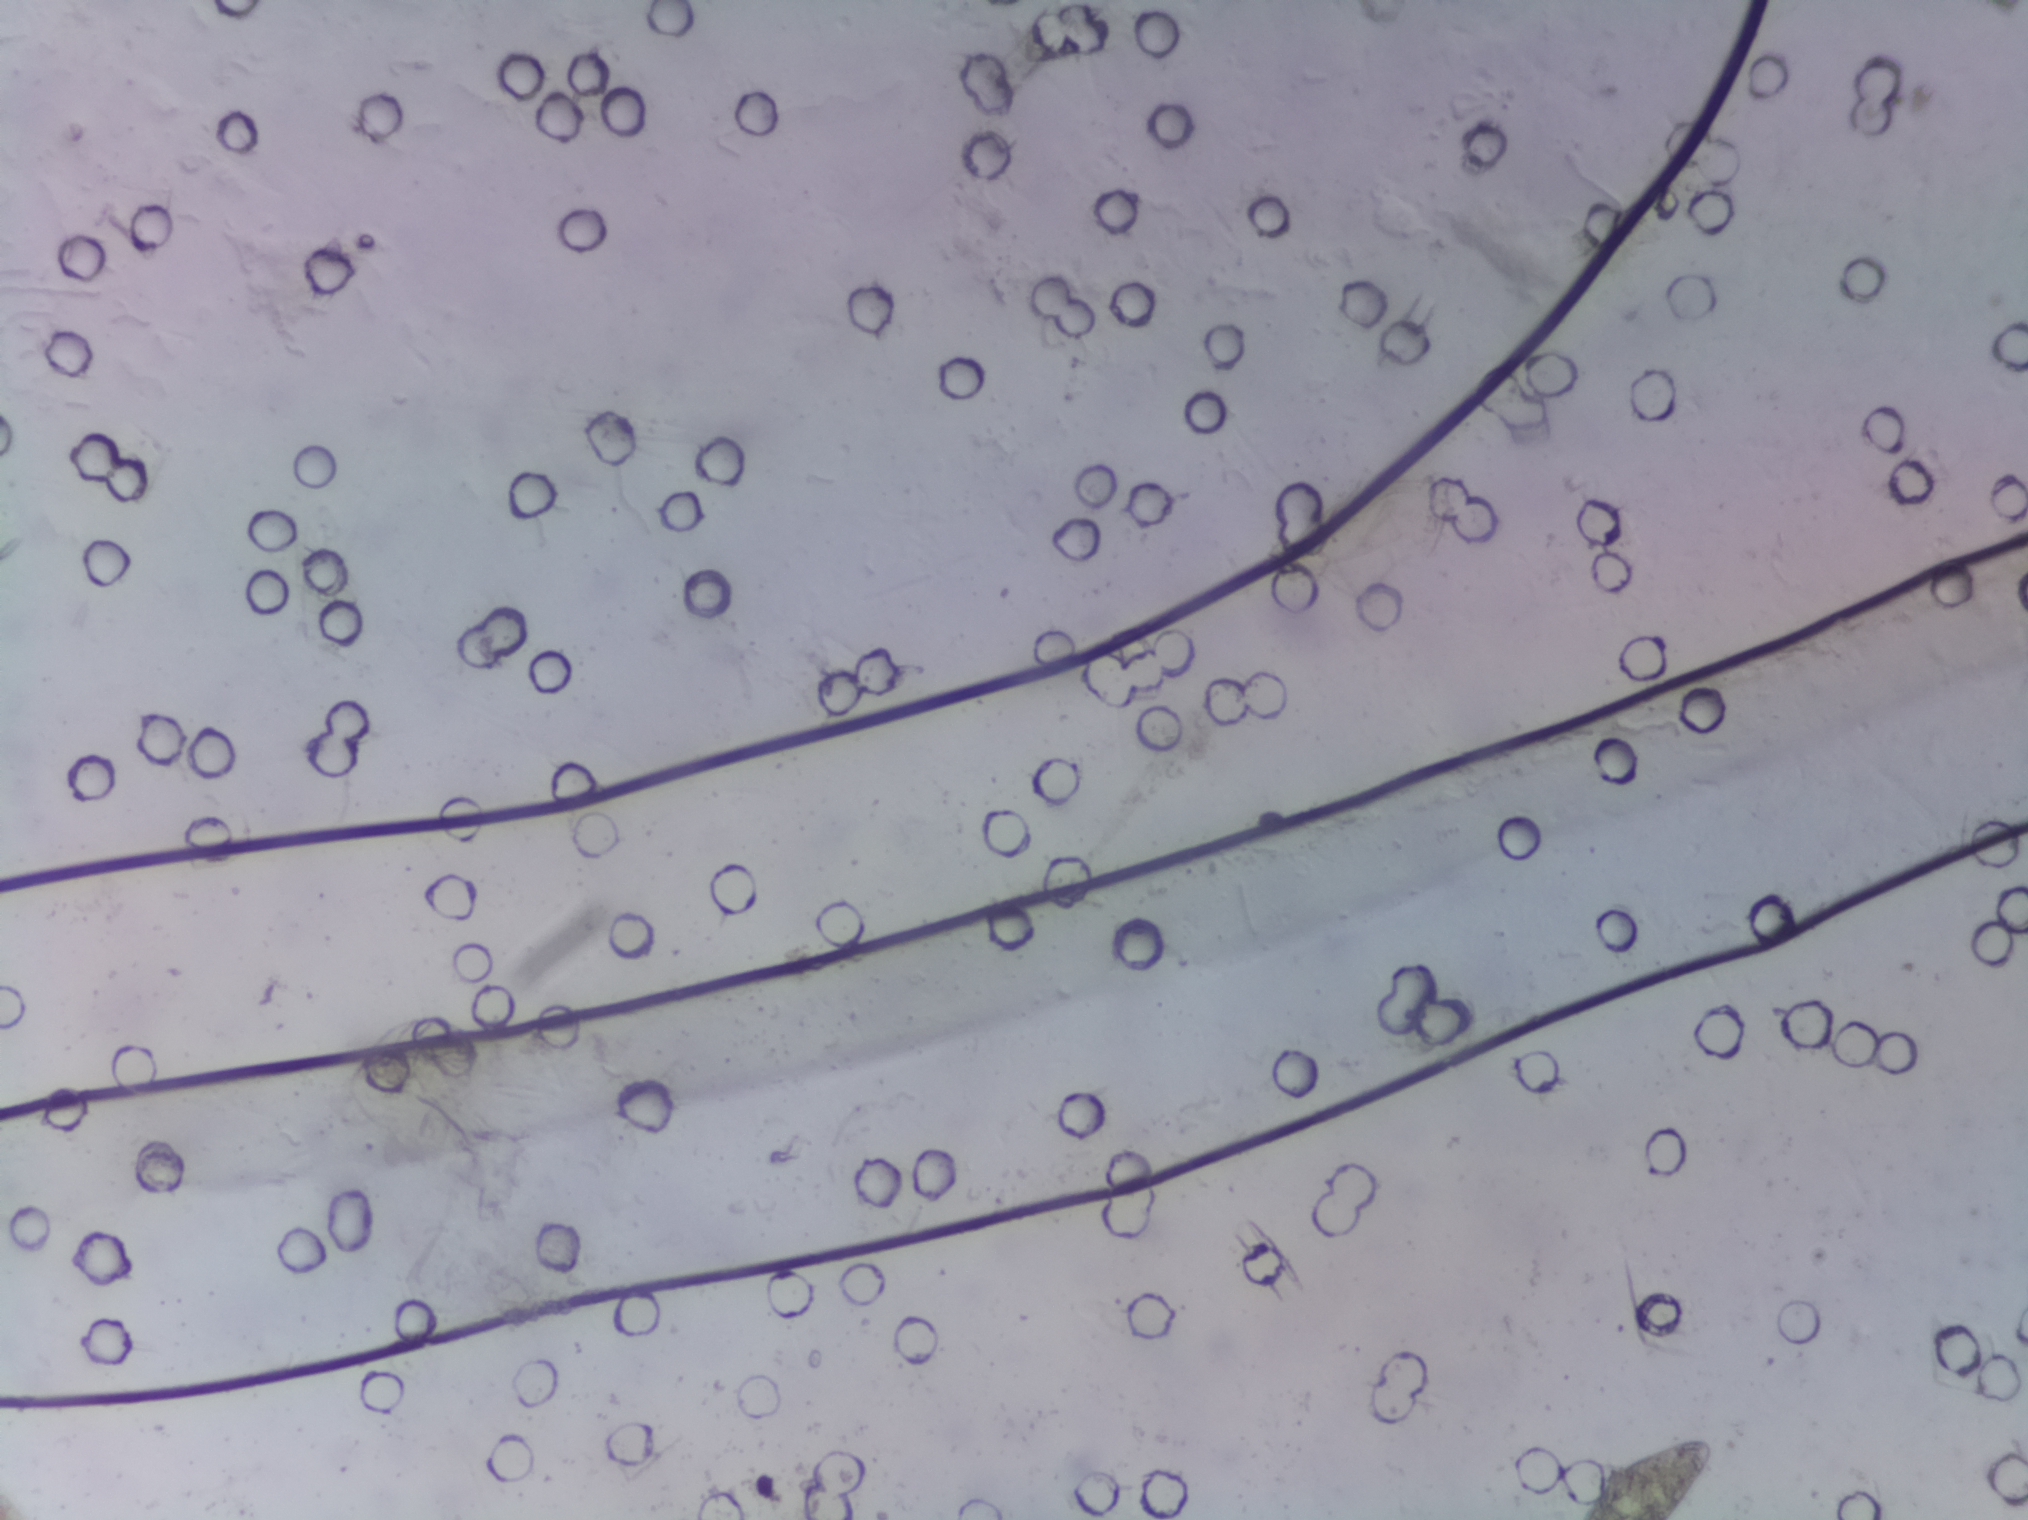
One field of view of a urine filter membrane, 4× objective, 2028 × 1520 pixels.
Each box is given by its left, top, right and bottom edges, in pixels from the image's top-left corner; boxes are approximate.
One area of this image is outlined as Schistosoma eggs: (left=1580, top=1437, right=1715, bottom=1519) (reaching the bottom edge of the frame). A single outlined area may contain several eggs.